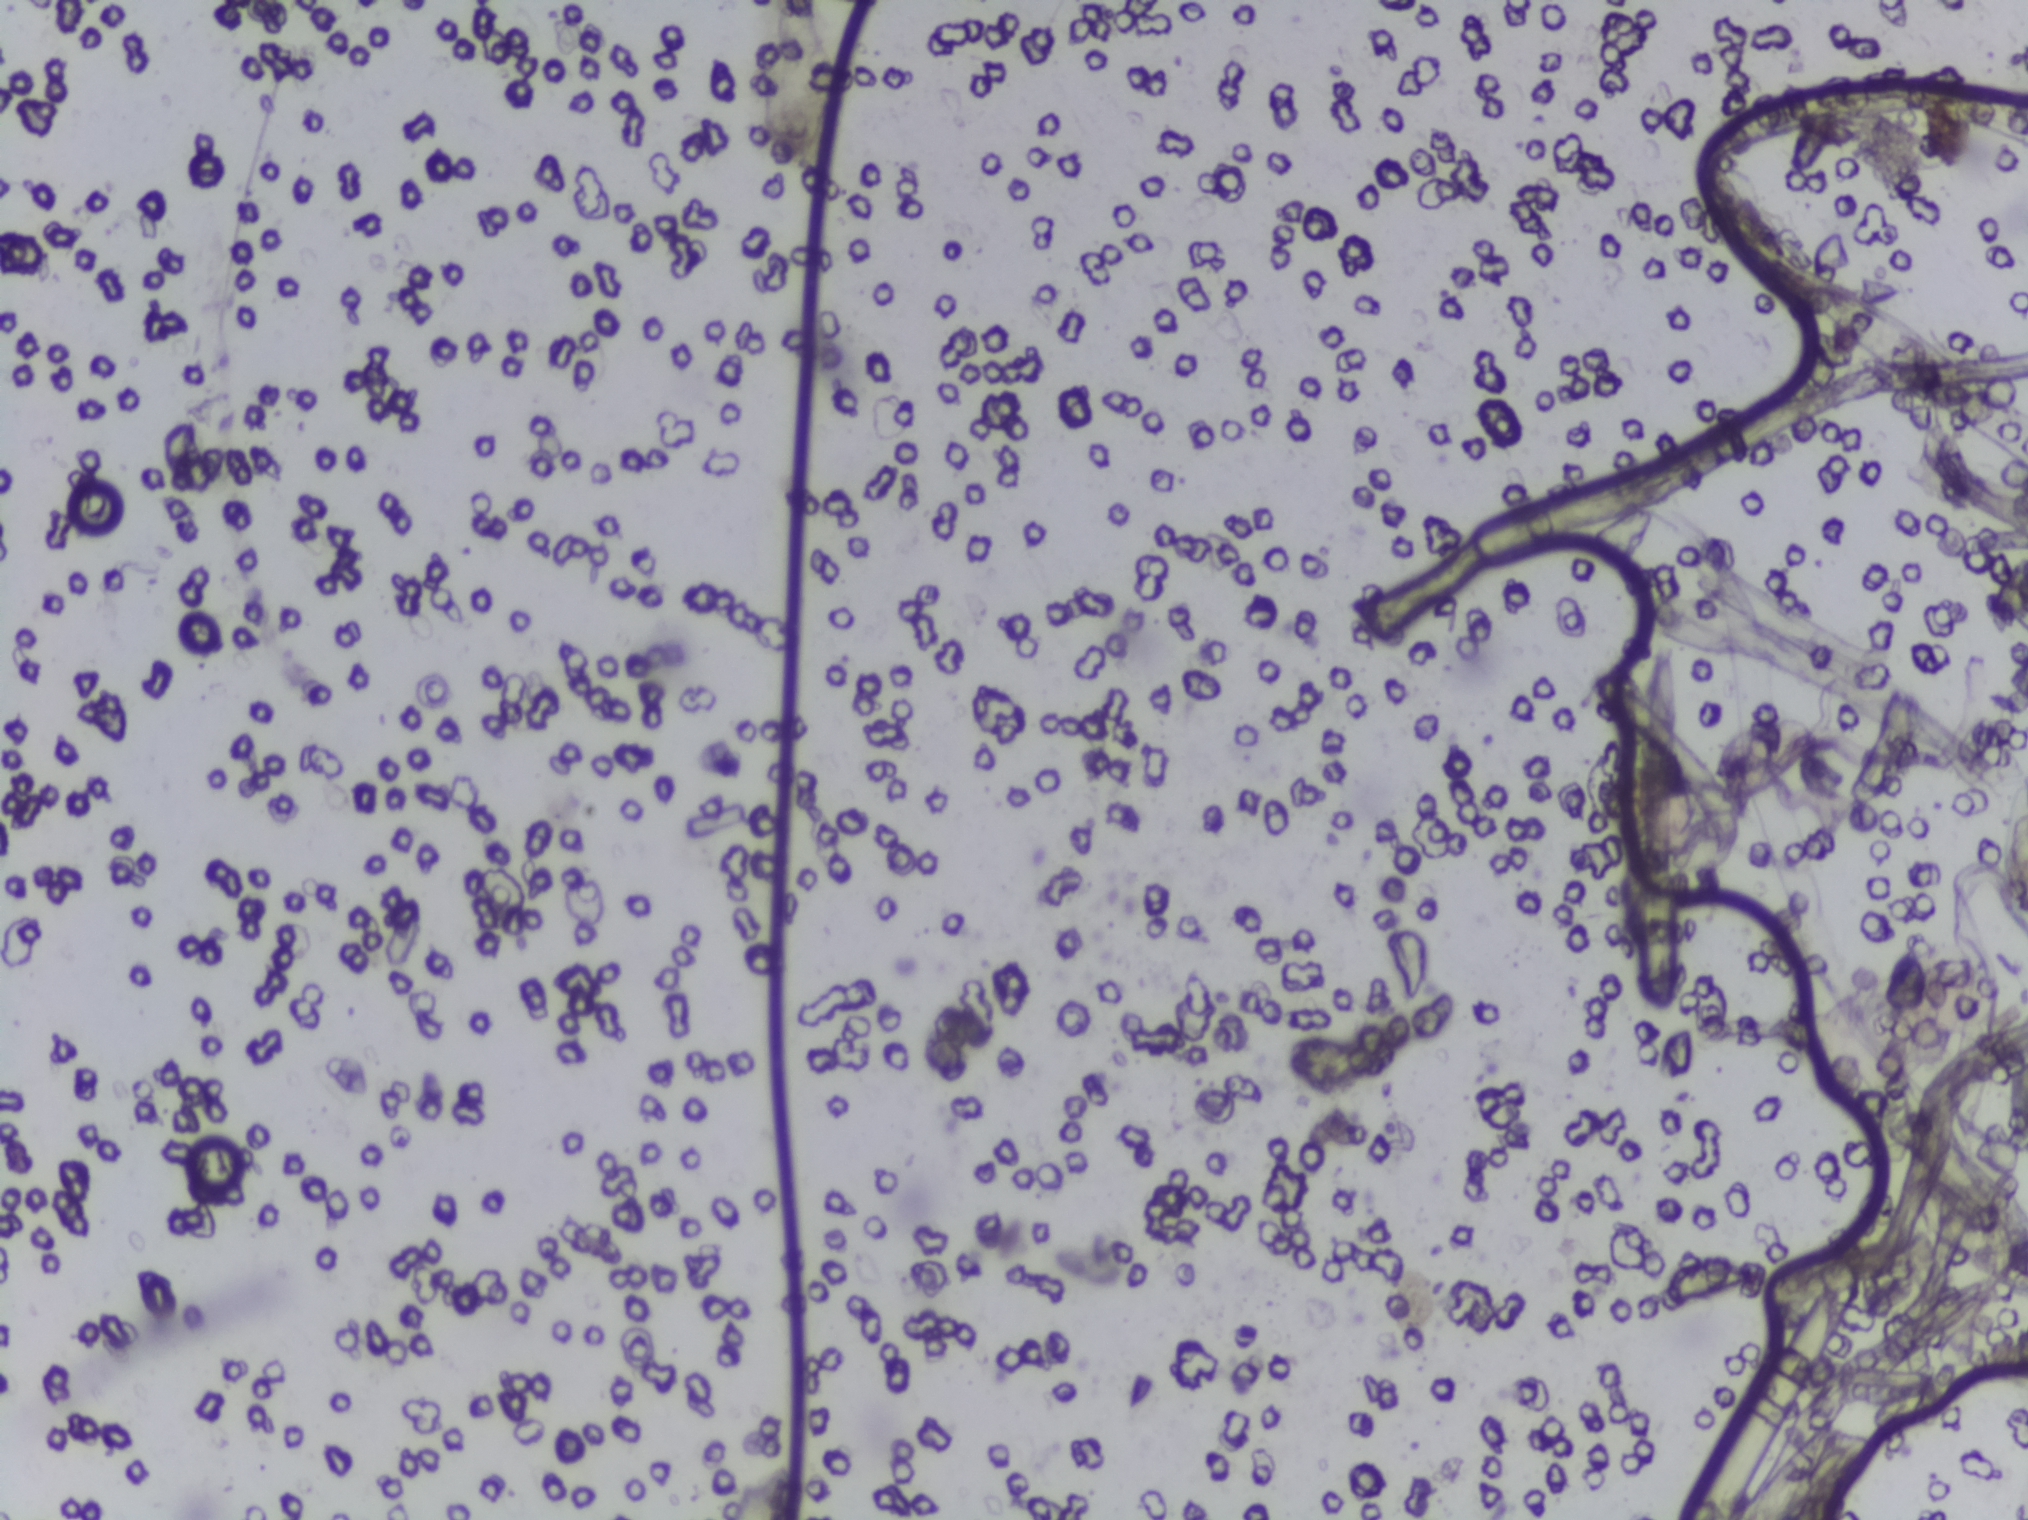
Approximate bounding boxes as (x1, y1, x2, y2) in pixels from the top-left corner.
Findings: three areas outlined as Schistosoma eggs. Locations: (753, 0, 837, 175) (reaching the top edge of the frame); (1716, 717, 1819, 788); (1994, 769, 2027, 934) (reaching the right edge of the frame). Eggs that touch can end up inside the same outlined area.
Urine filter membrane photographed through a 4× microscope objective. The field of view is about 1.5 mm × 1.1 mm.